Microscope photograph (4× objective) of a membrane that a urine sample was filtered through.
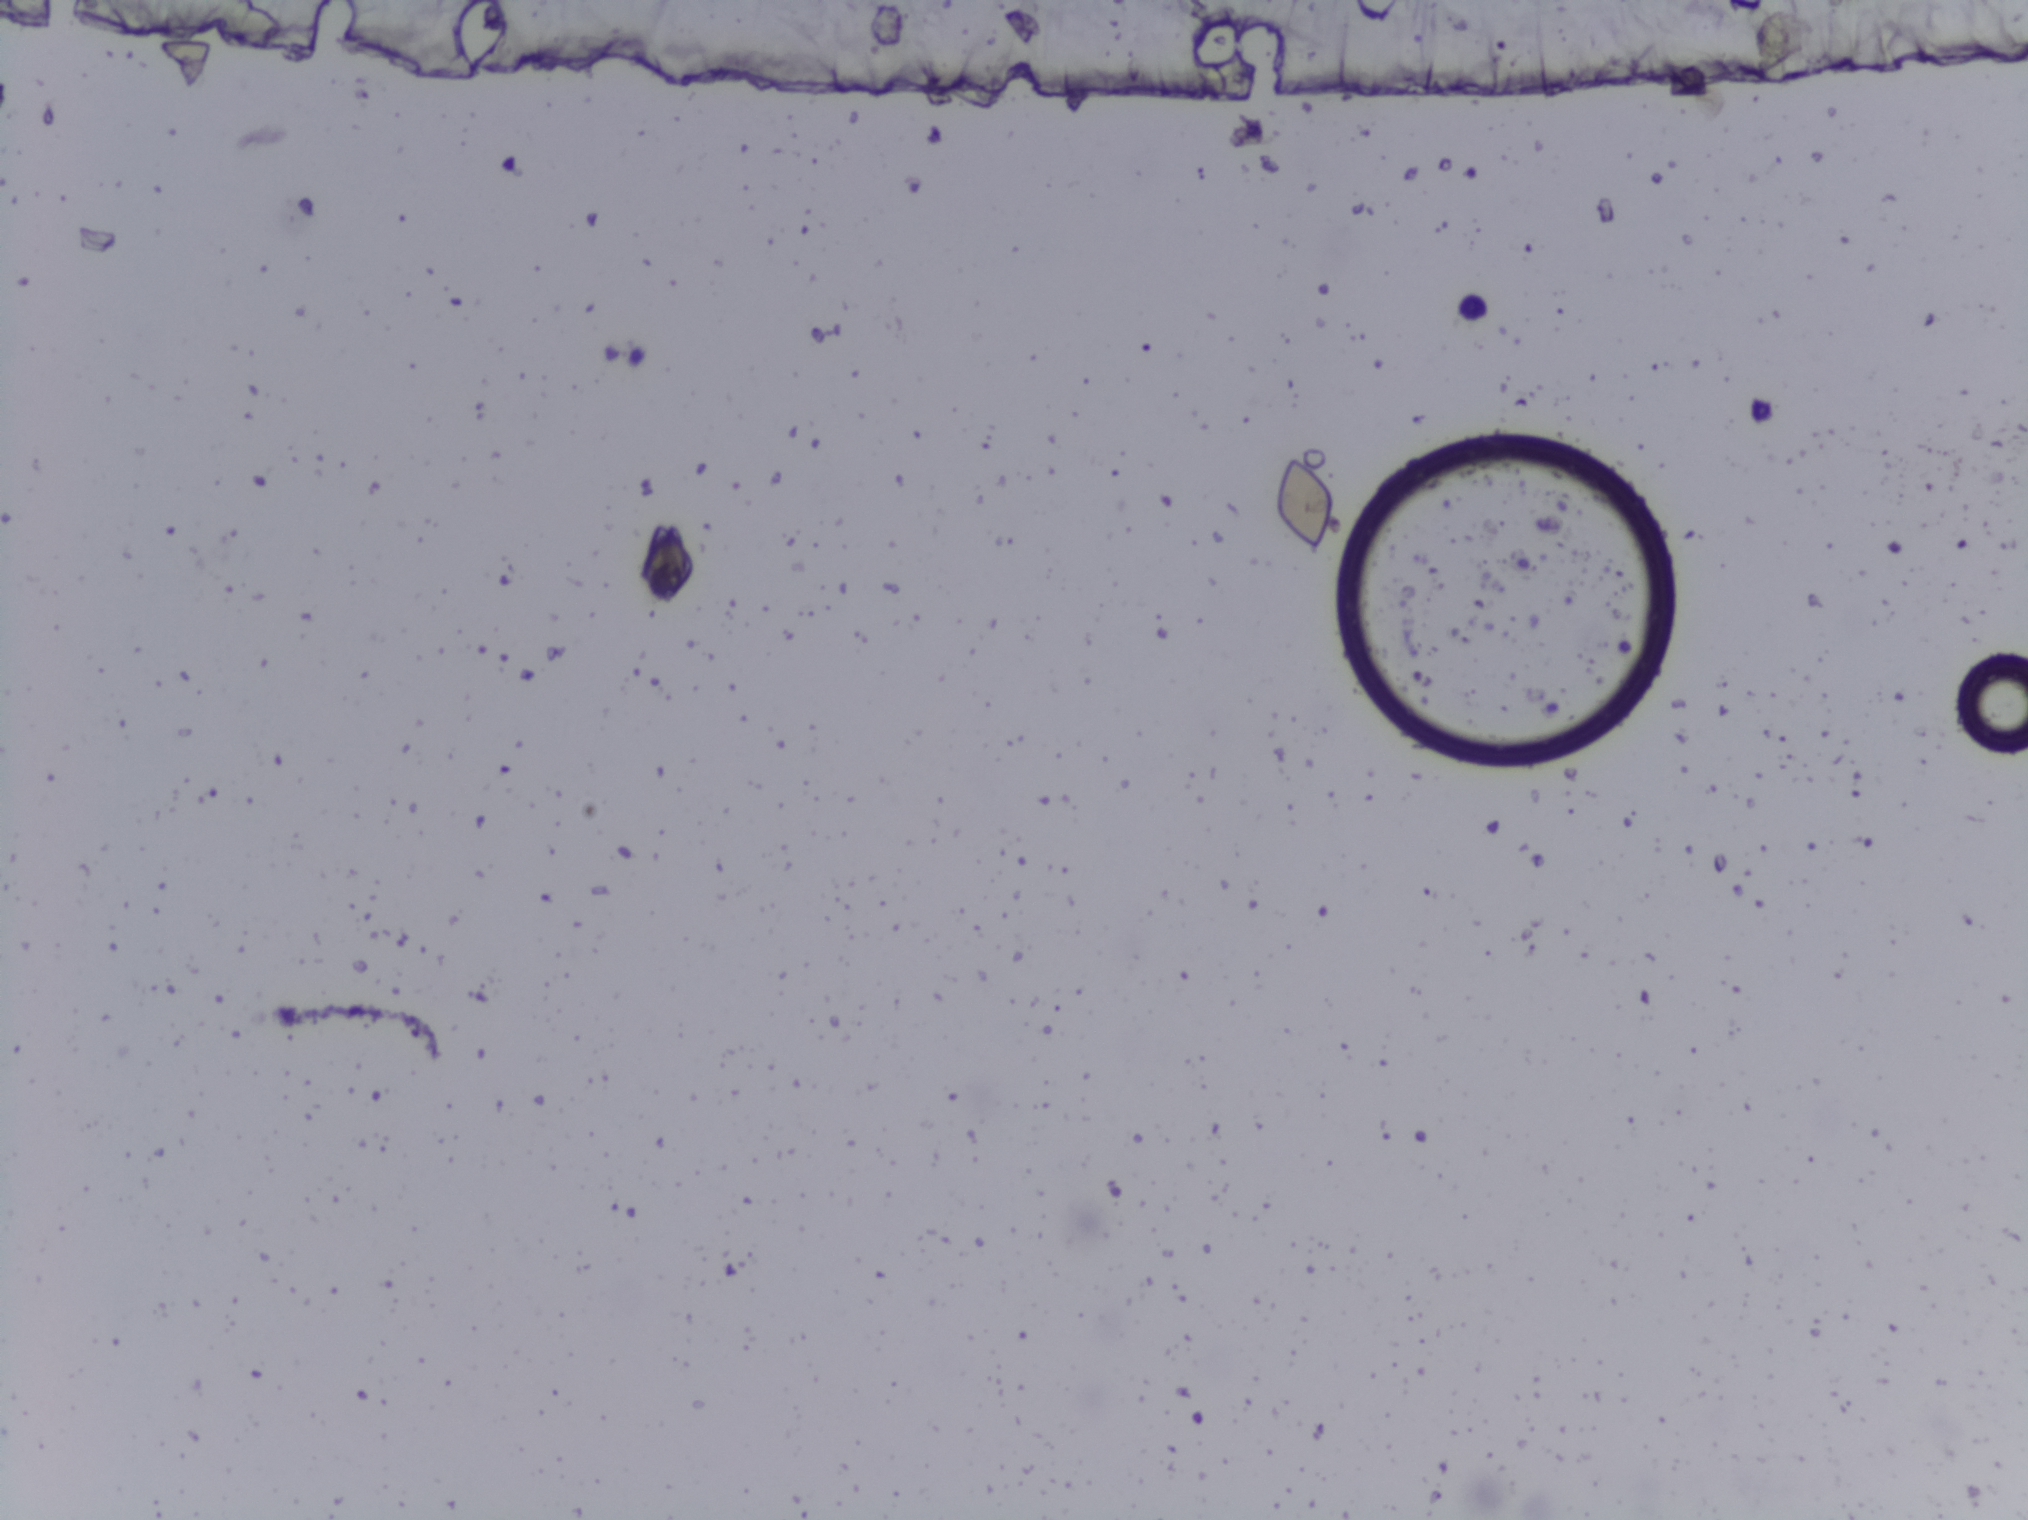
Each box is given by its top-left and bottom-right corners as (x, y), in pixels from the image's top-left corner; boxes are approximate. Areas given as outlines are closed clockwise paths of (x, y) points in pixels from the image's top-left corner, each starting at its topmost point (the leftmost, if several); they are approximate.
The expert annotation marks no Schistosoma egg in this field of view.